Urine filter membrane photographed through a 4× microscope objective. Field of view: about 1.5 mm wide and 1.1 mm high.
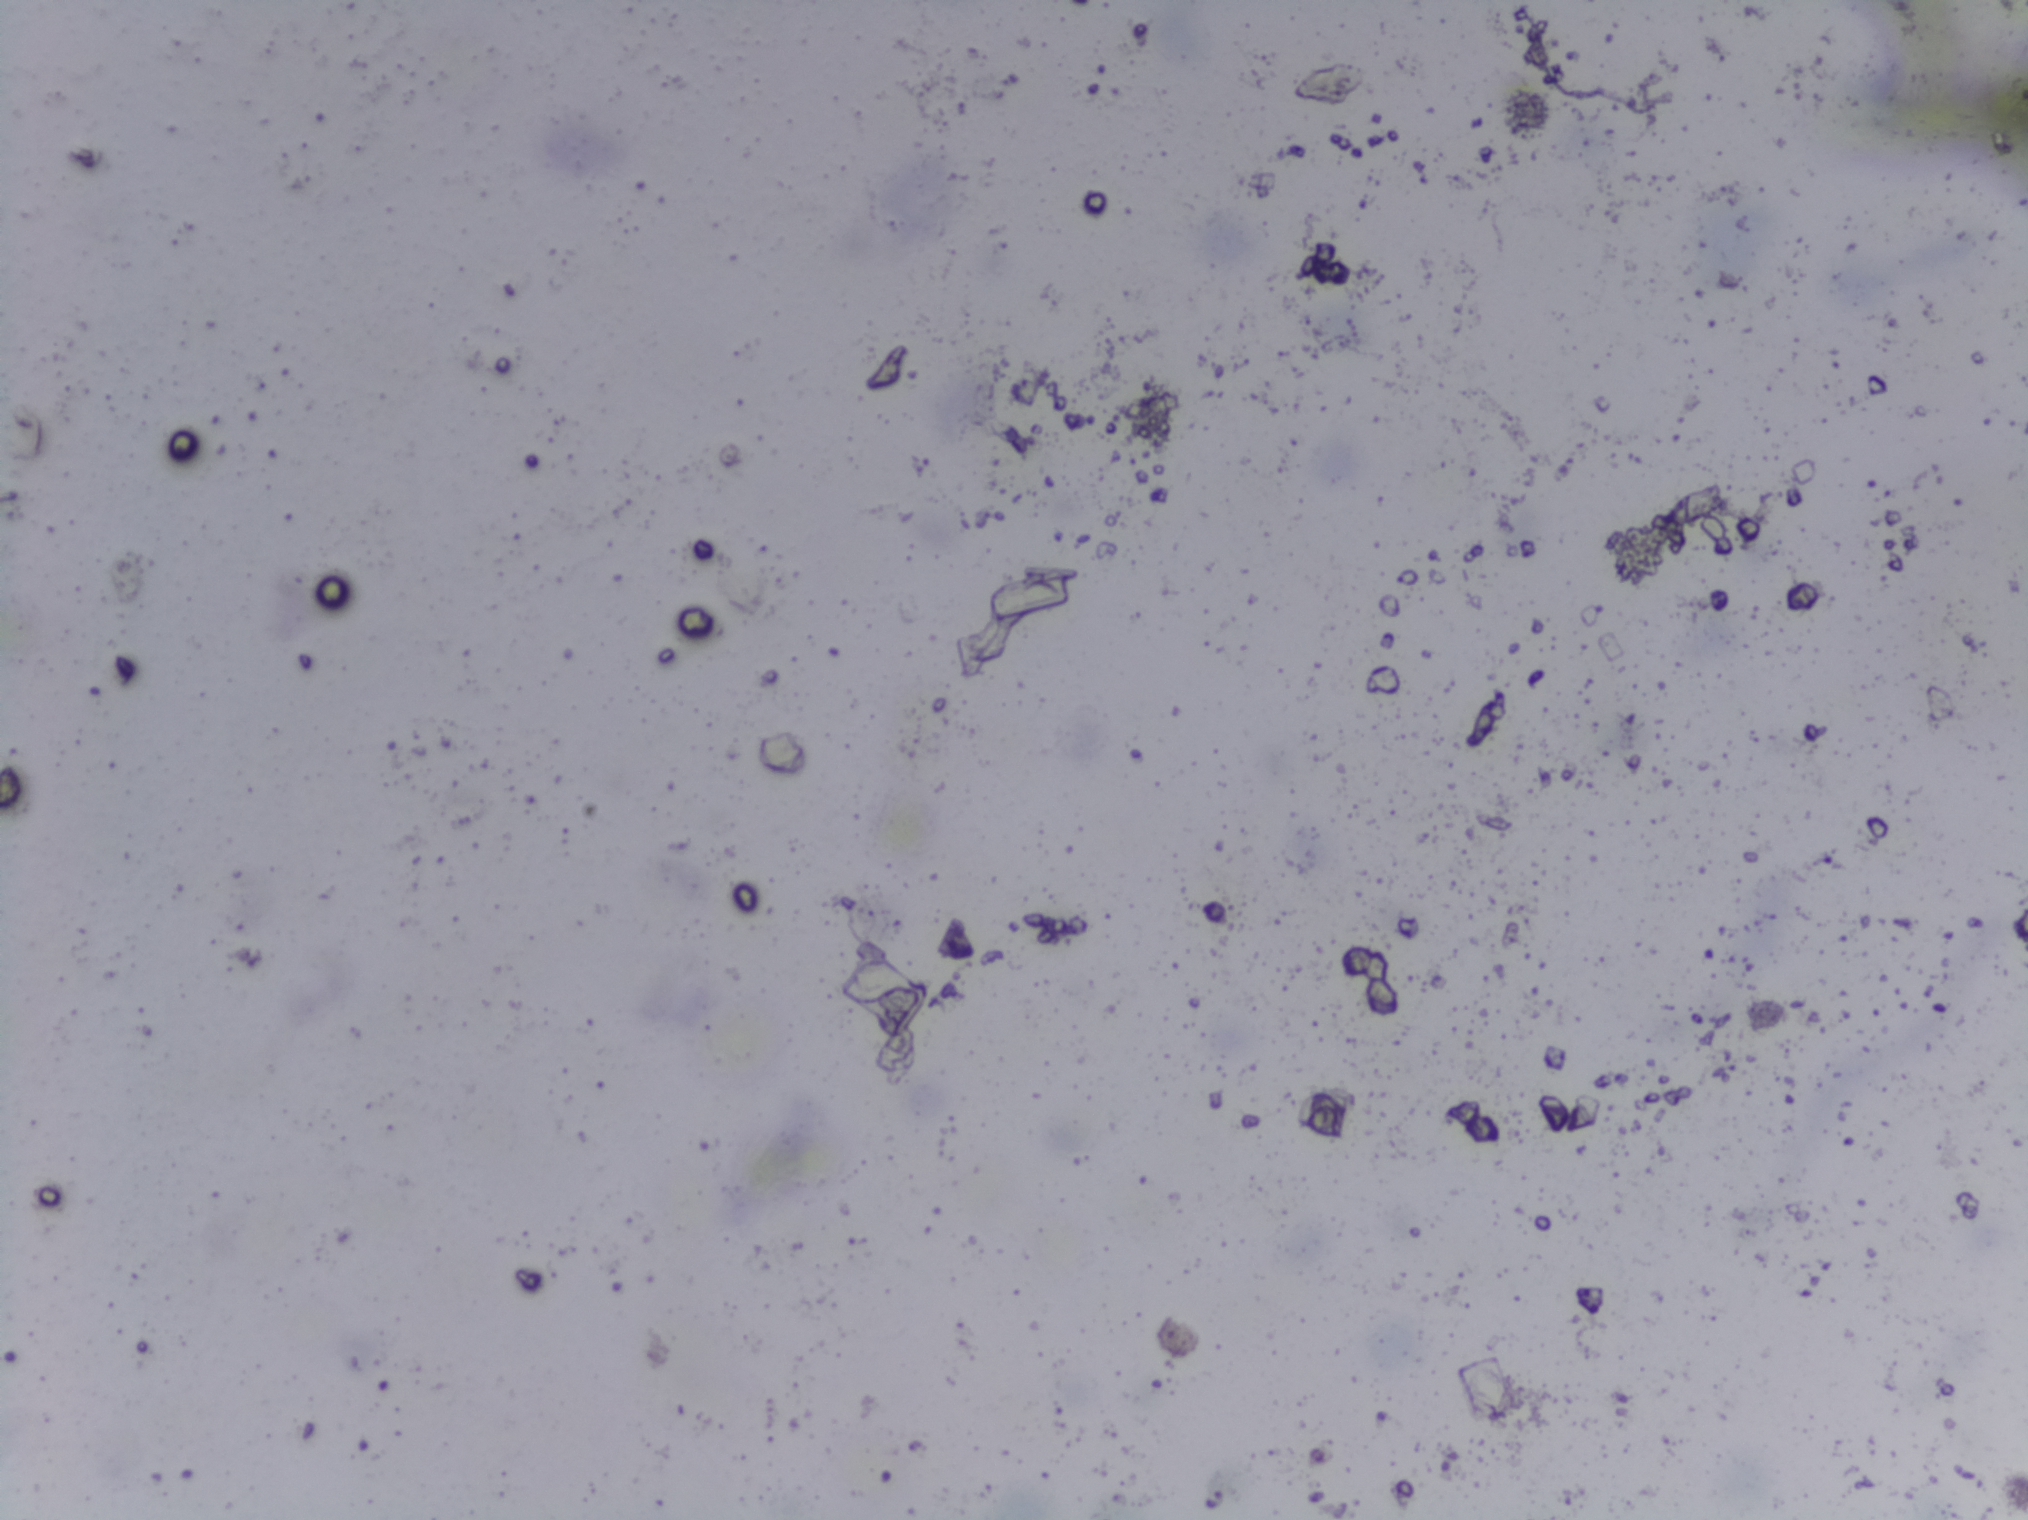
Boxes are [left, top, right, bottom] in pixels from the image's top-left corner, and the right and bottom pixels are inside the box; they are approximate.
The expert annotation outlines no Schistosoma egg in this image.